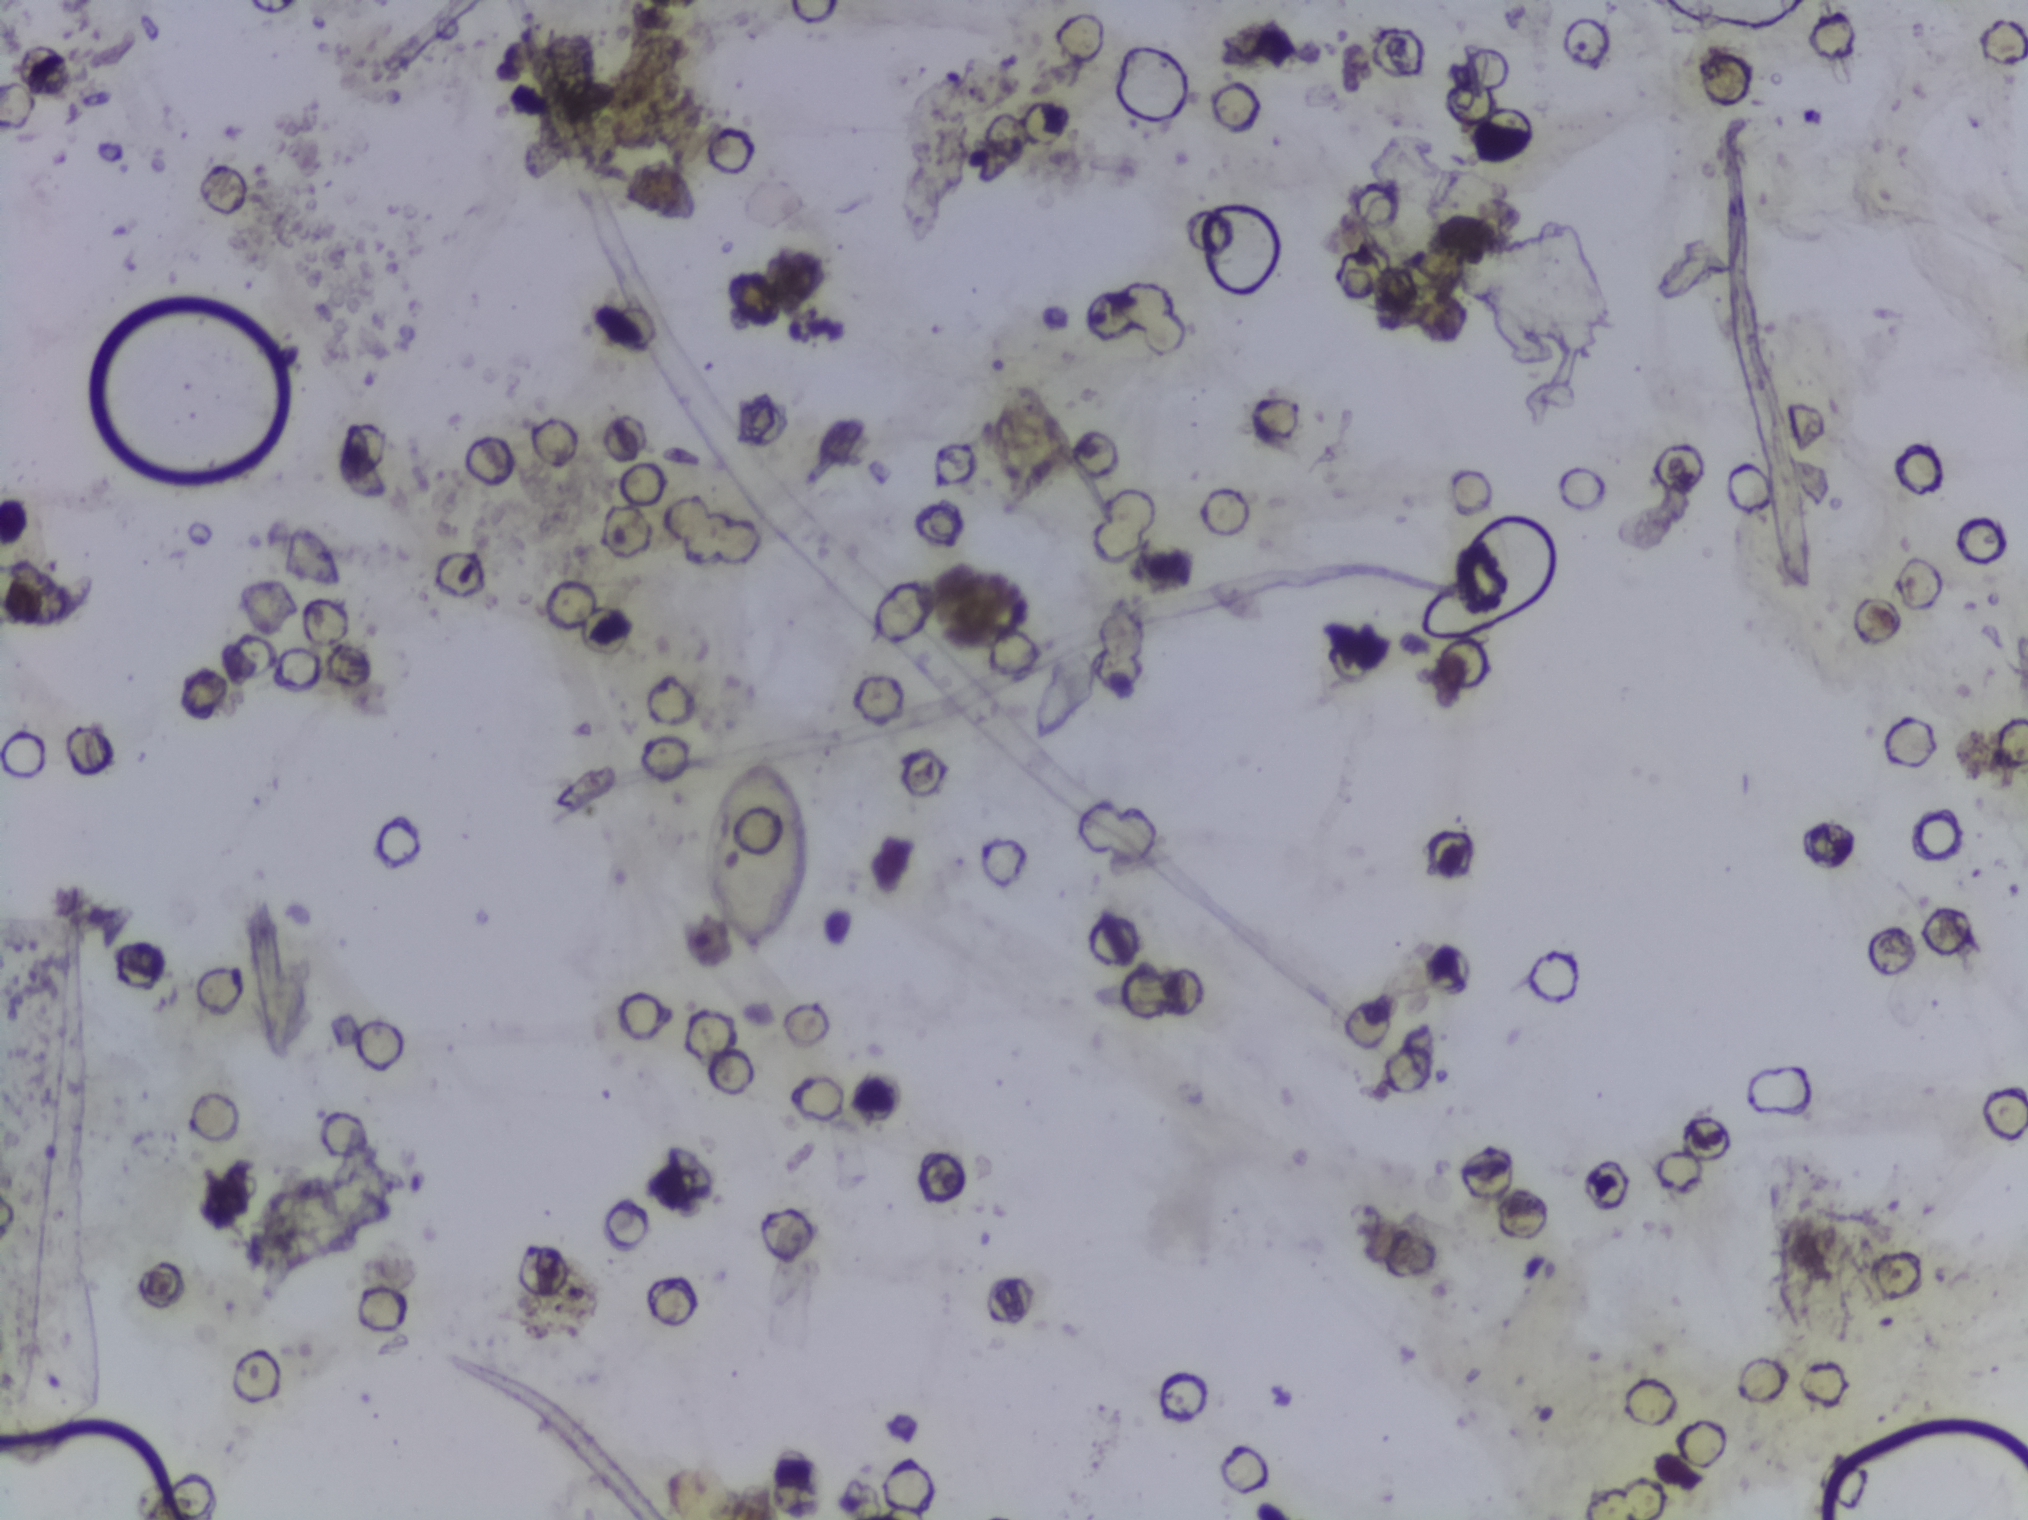
Urine filter membrane photographed through a 4× microscope objective.
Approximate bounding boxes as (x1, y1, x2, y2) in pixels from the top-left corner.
Schistosoma eggs are outlined in one area of this image: (700, 760, 813, 964). The marked pixels themselves, not the box around them, cover about 0.5% of the image. A single outlined area may contain several eggs.